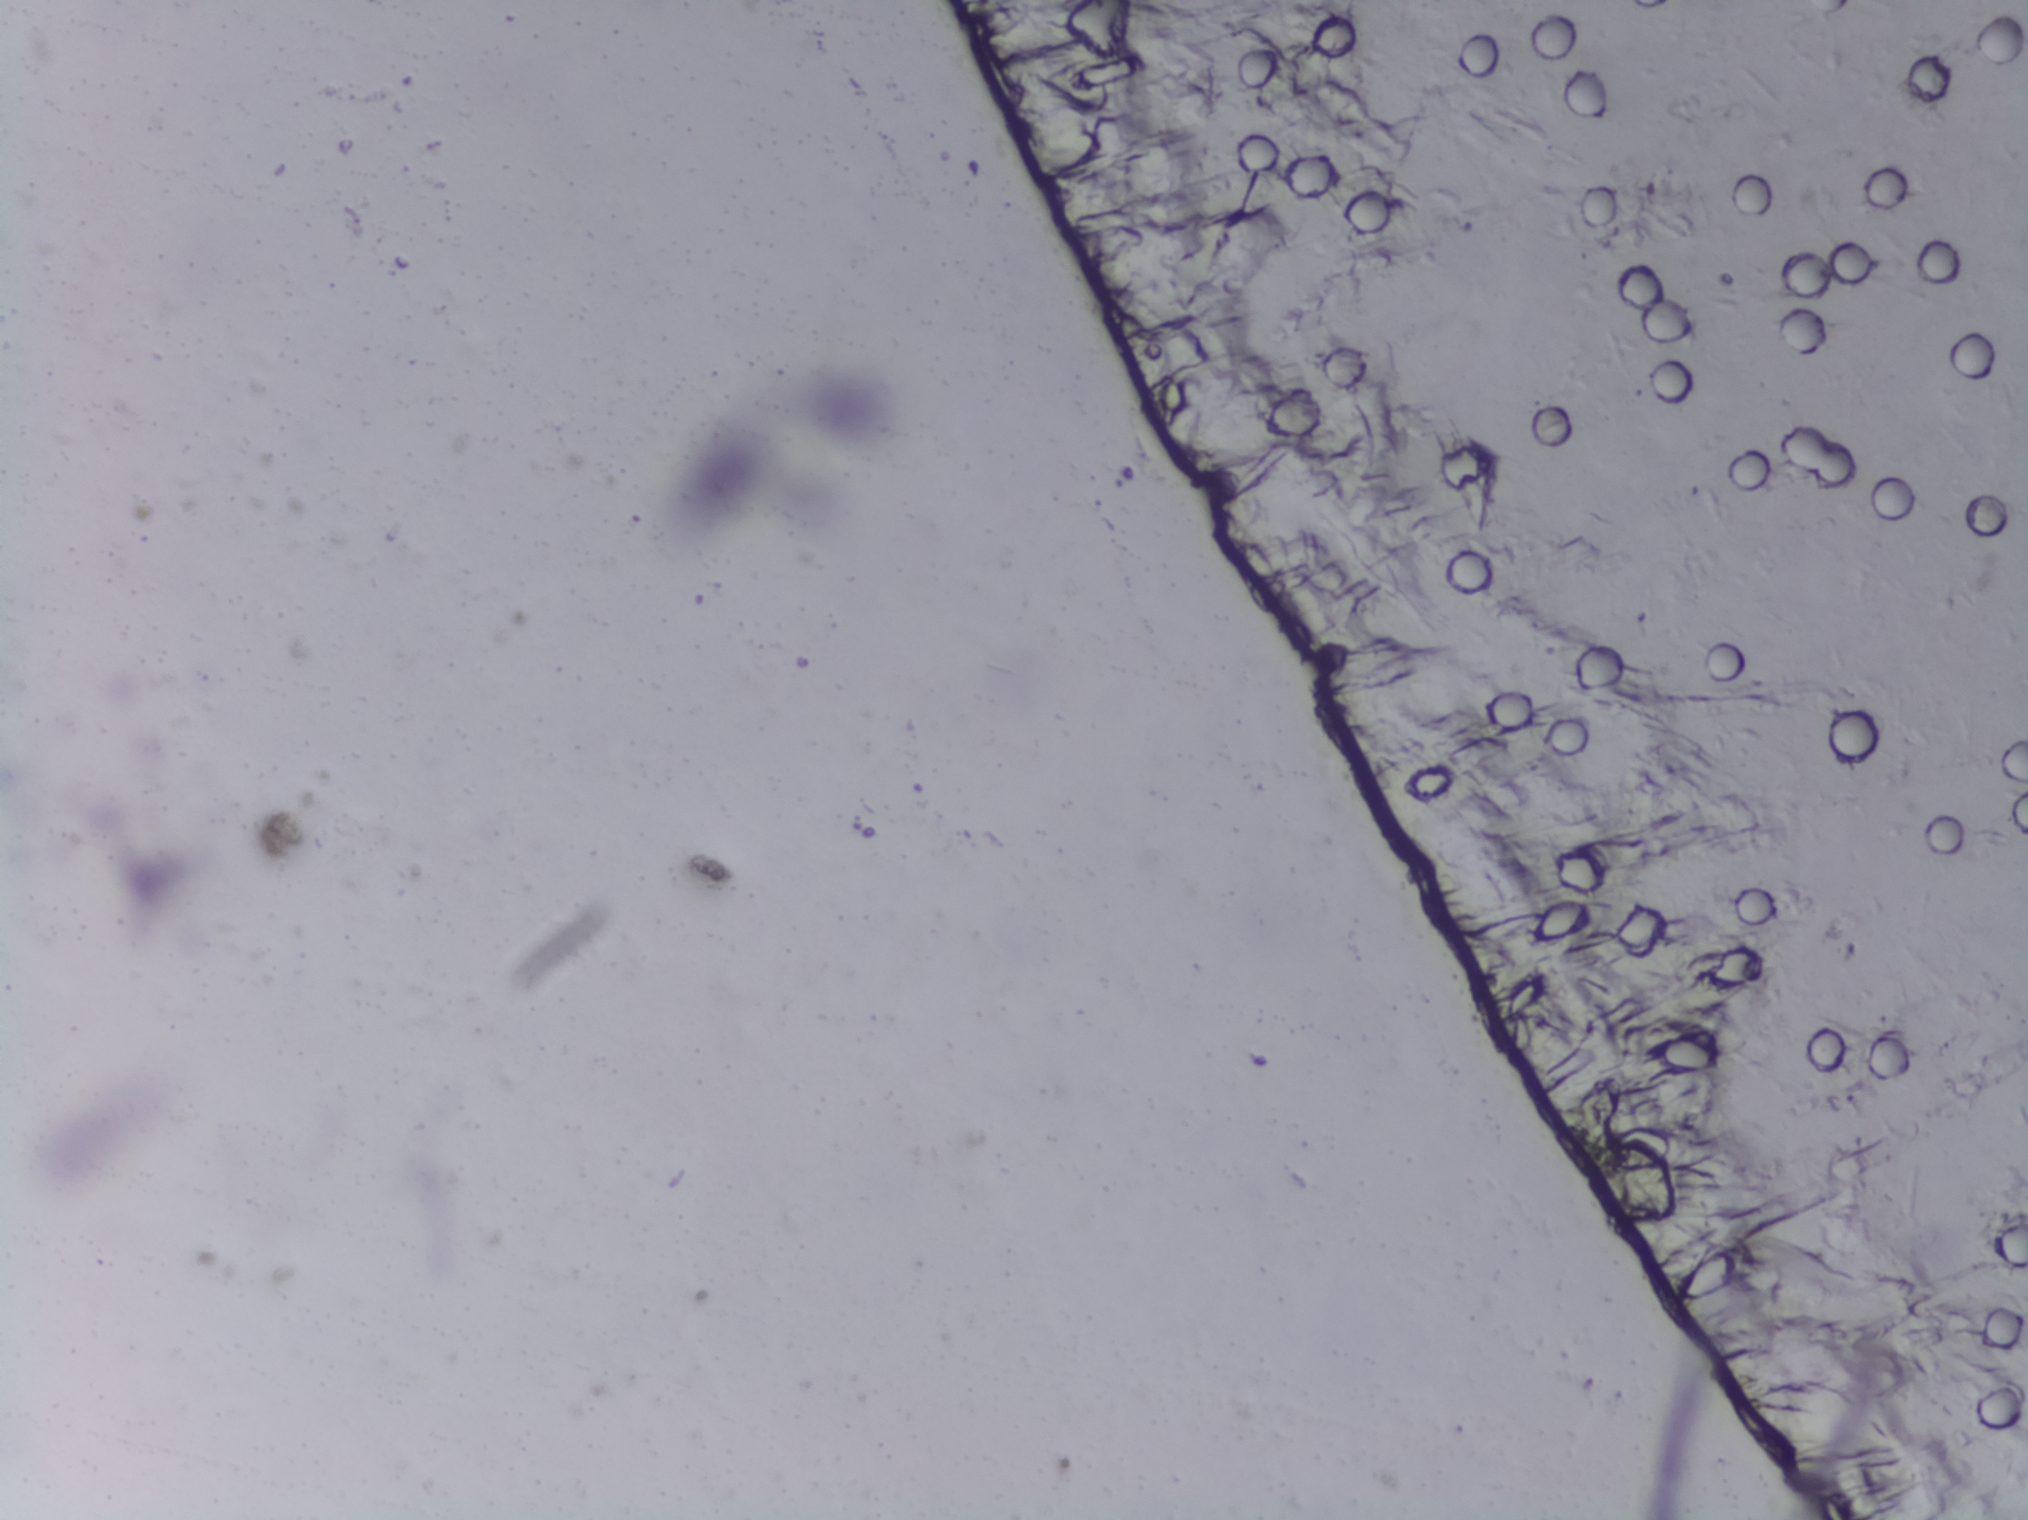
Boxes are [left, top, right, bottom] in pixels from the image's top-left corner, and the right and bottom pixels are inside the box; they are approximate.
No area of this image was outlined as a Schistosoma egg.
Microscope photograph (4× objective) of a membrane that a urine sample was filtered through.